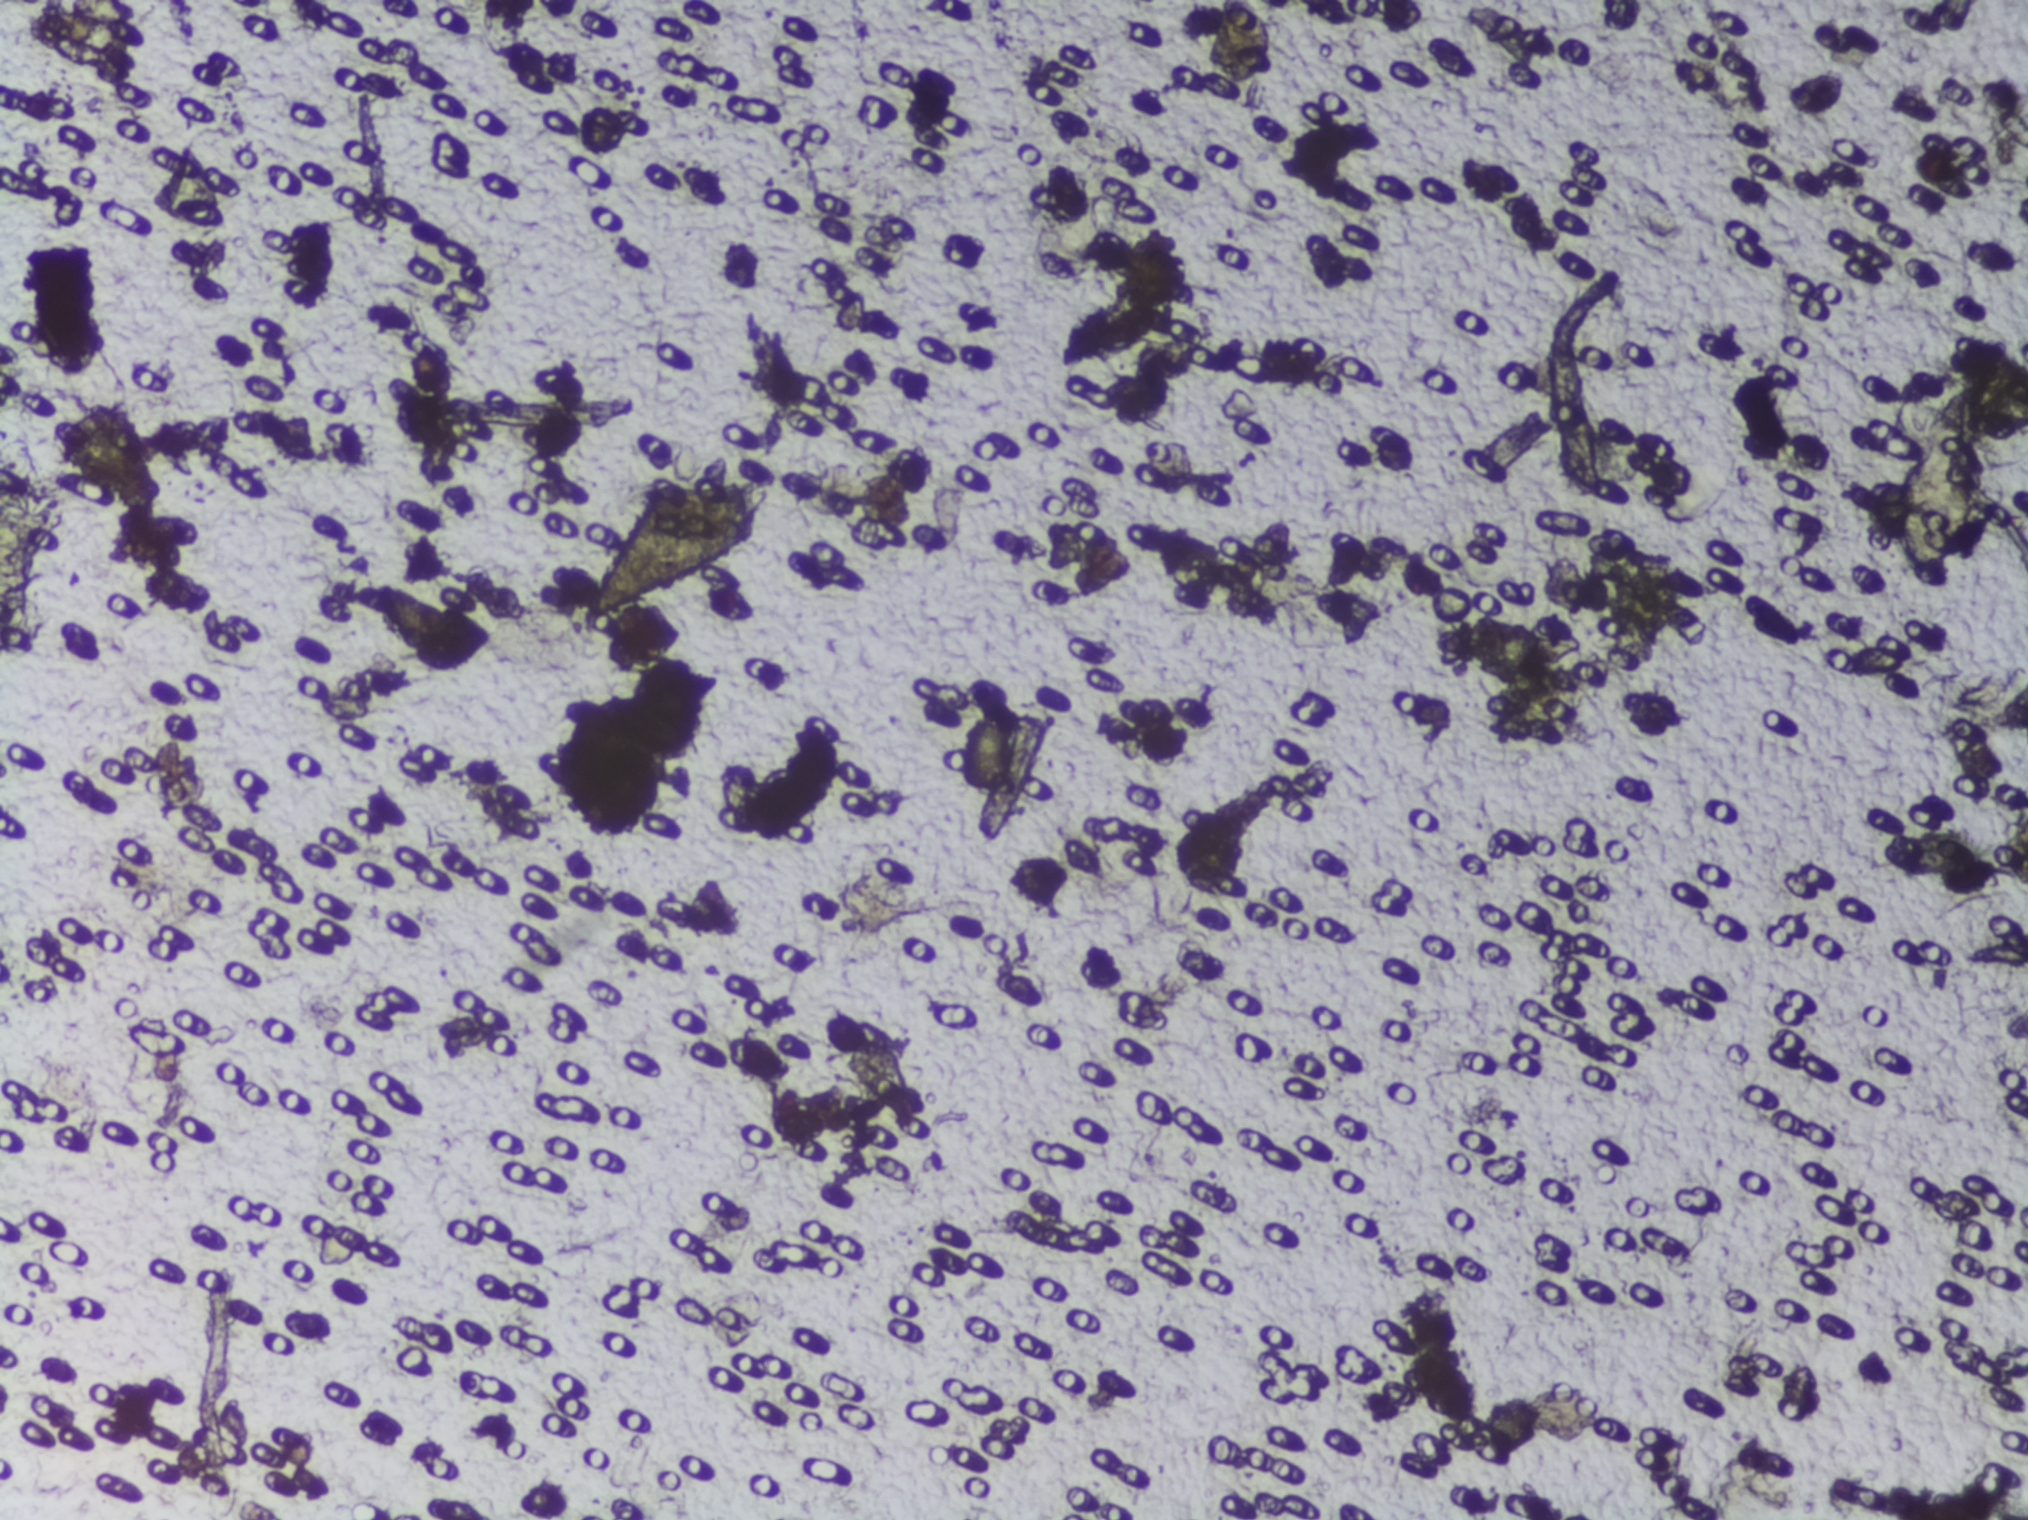
Photomicrograph of a urine filtration membrane, 4× objective. The field of view is about 1.5 mm × 1.1 mm.
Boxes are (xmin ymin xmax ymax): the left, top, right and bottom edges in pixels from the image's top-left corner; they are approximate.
Schistosoma eggs: none outlined.